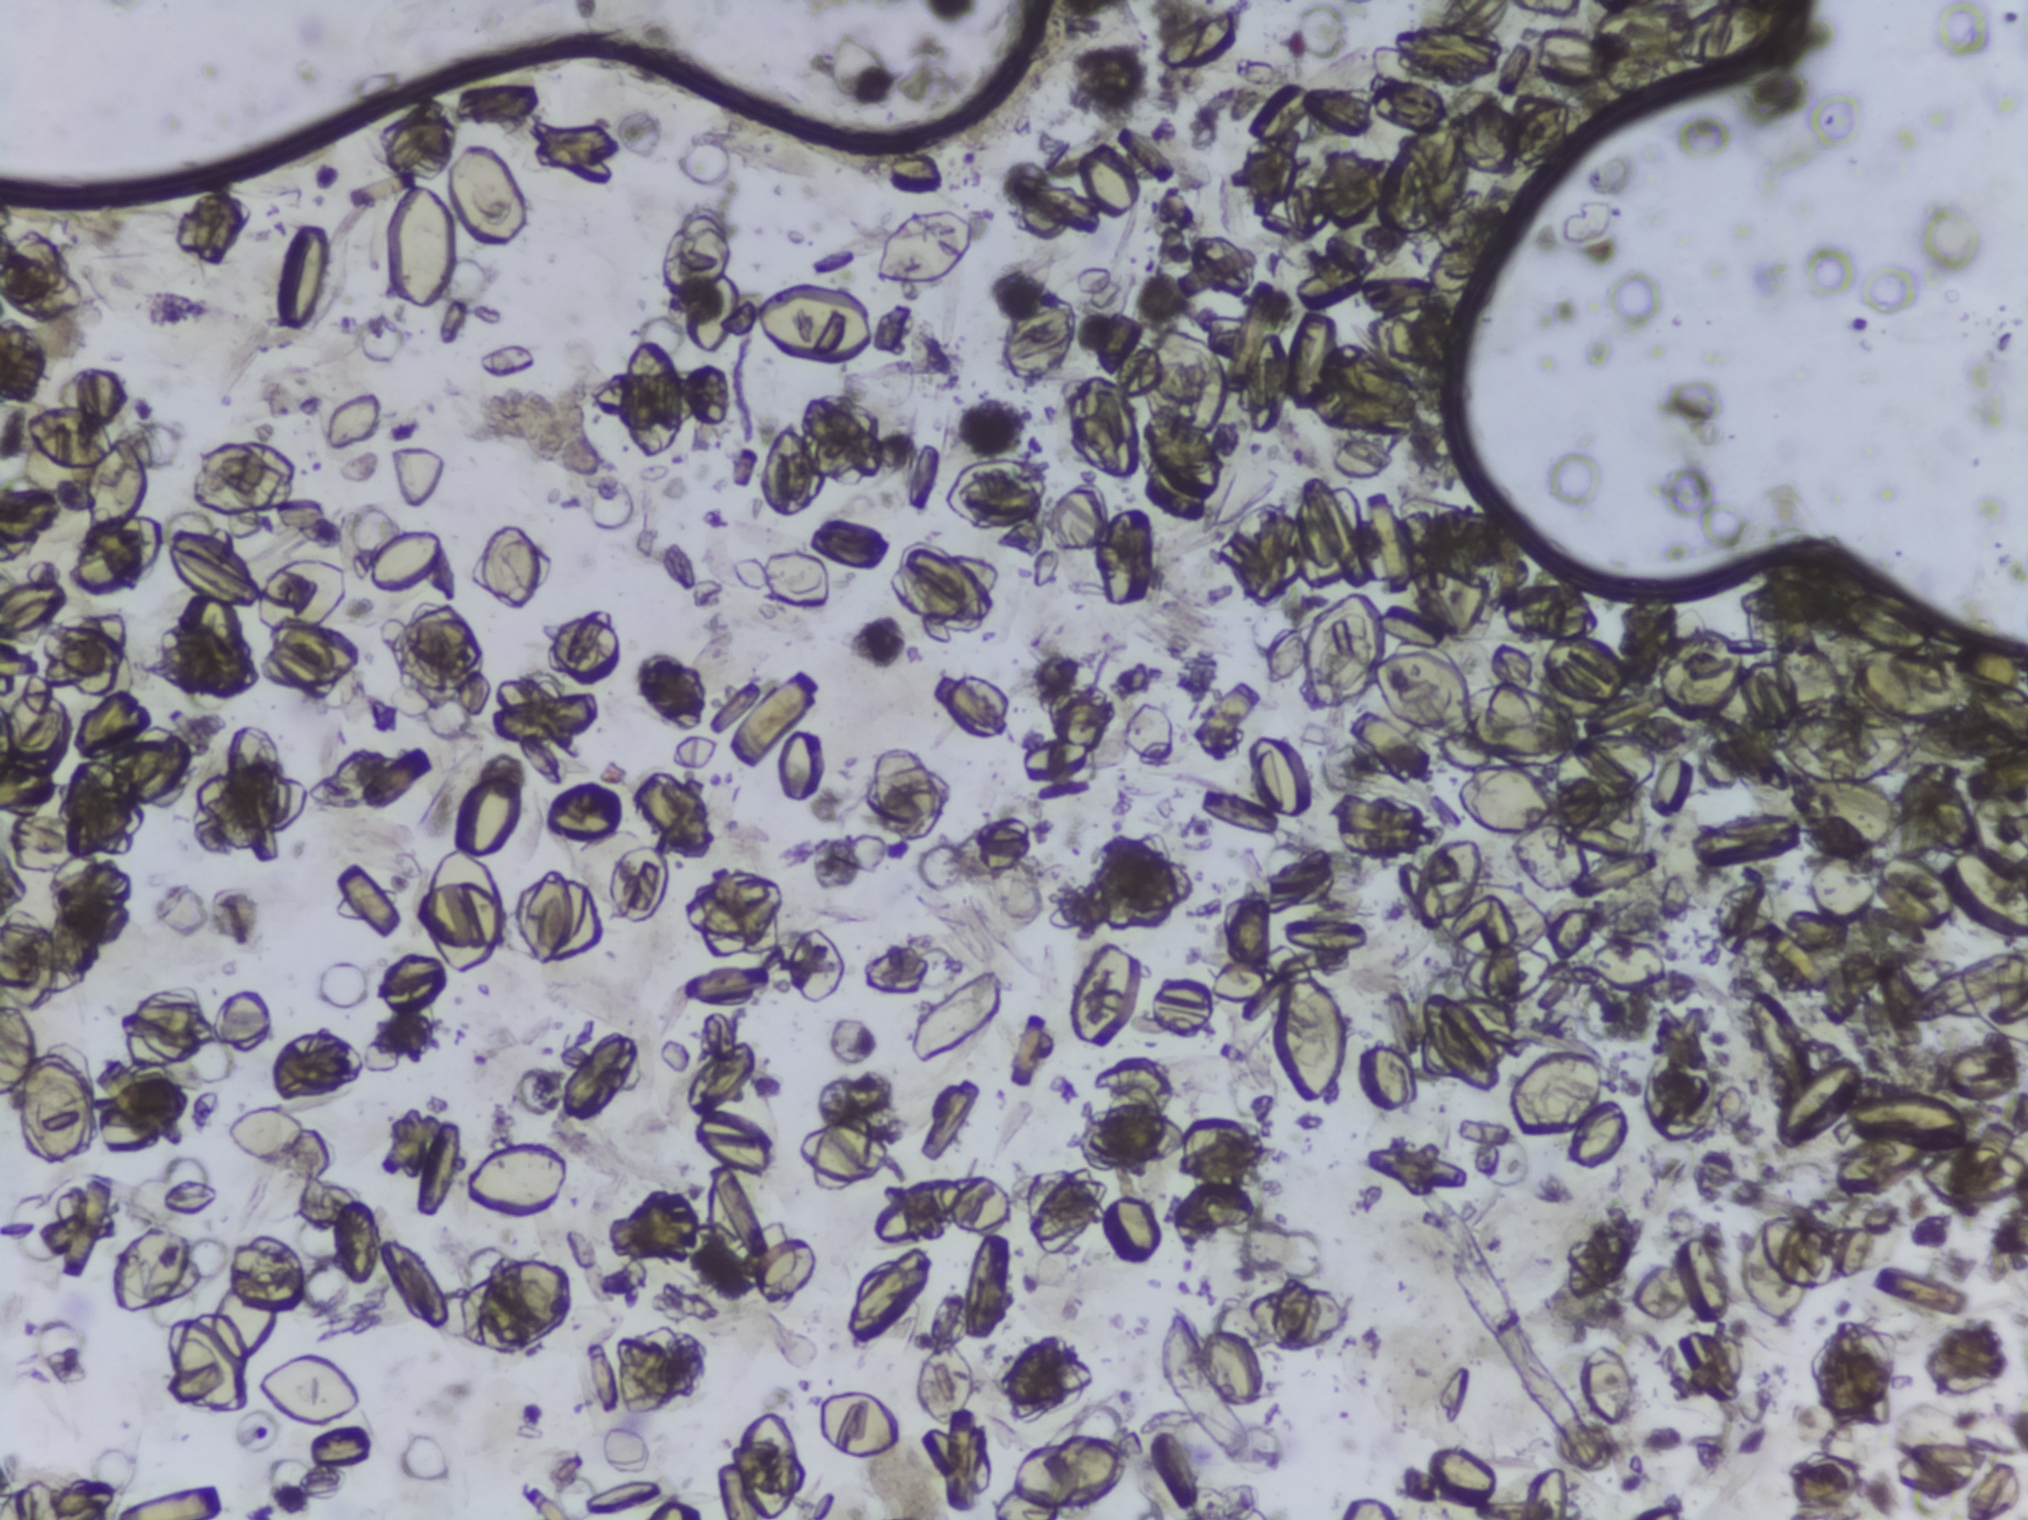
Urine filter membrane photographed through a 4× microscope objective. The field of view is about 1.5 mm × 1.1 mm.
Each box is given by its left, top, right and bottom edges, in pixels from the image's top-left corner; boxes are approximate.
Schistosoma eggs: none outlined.